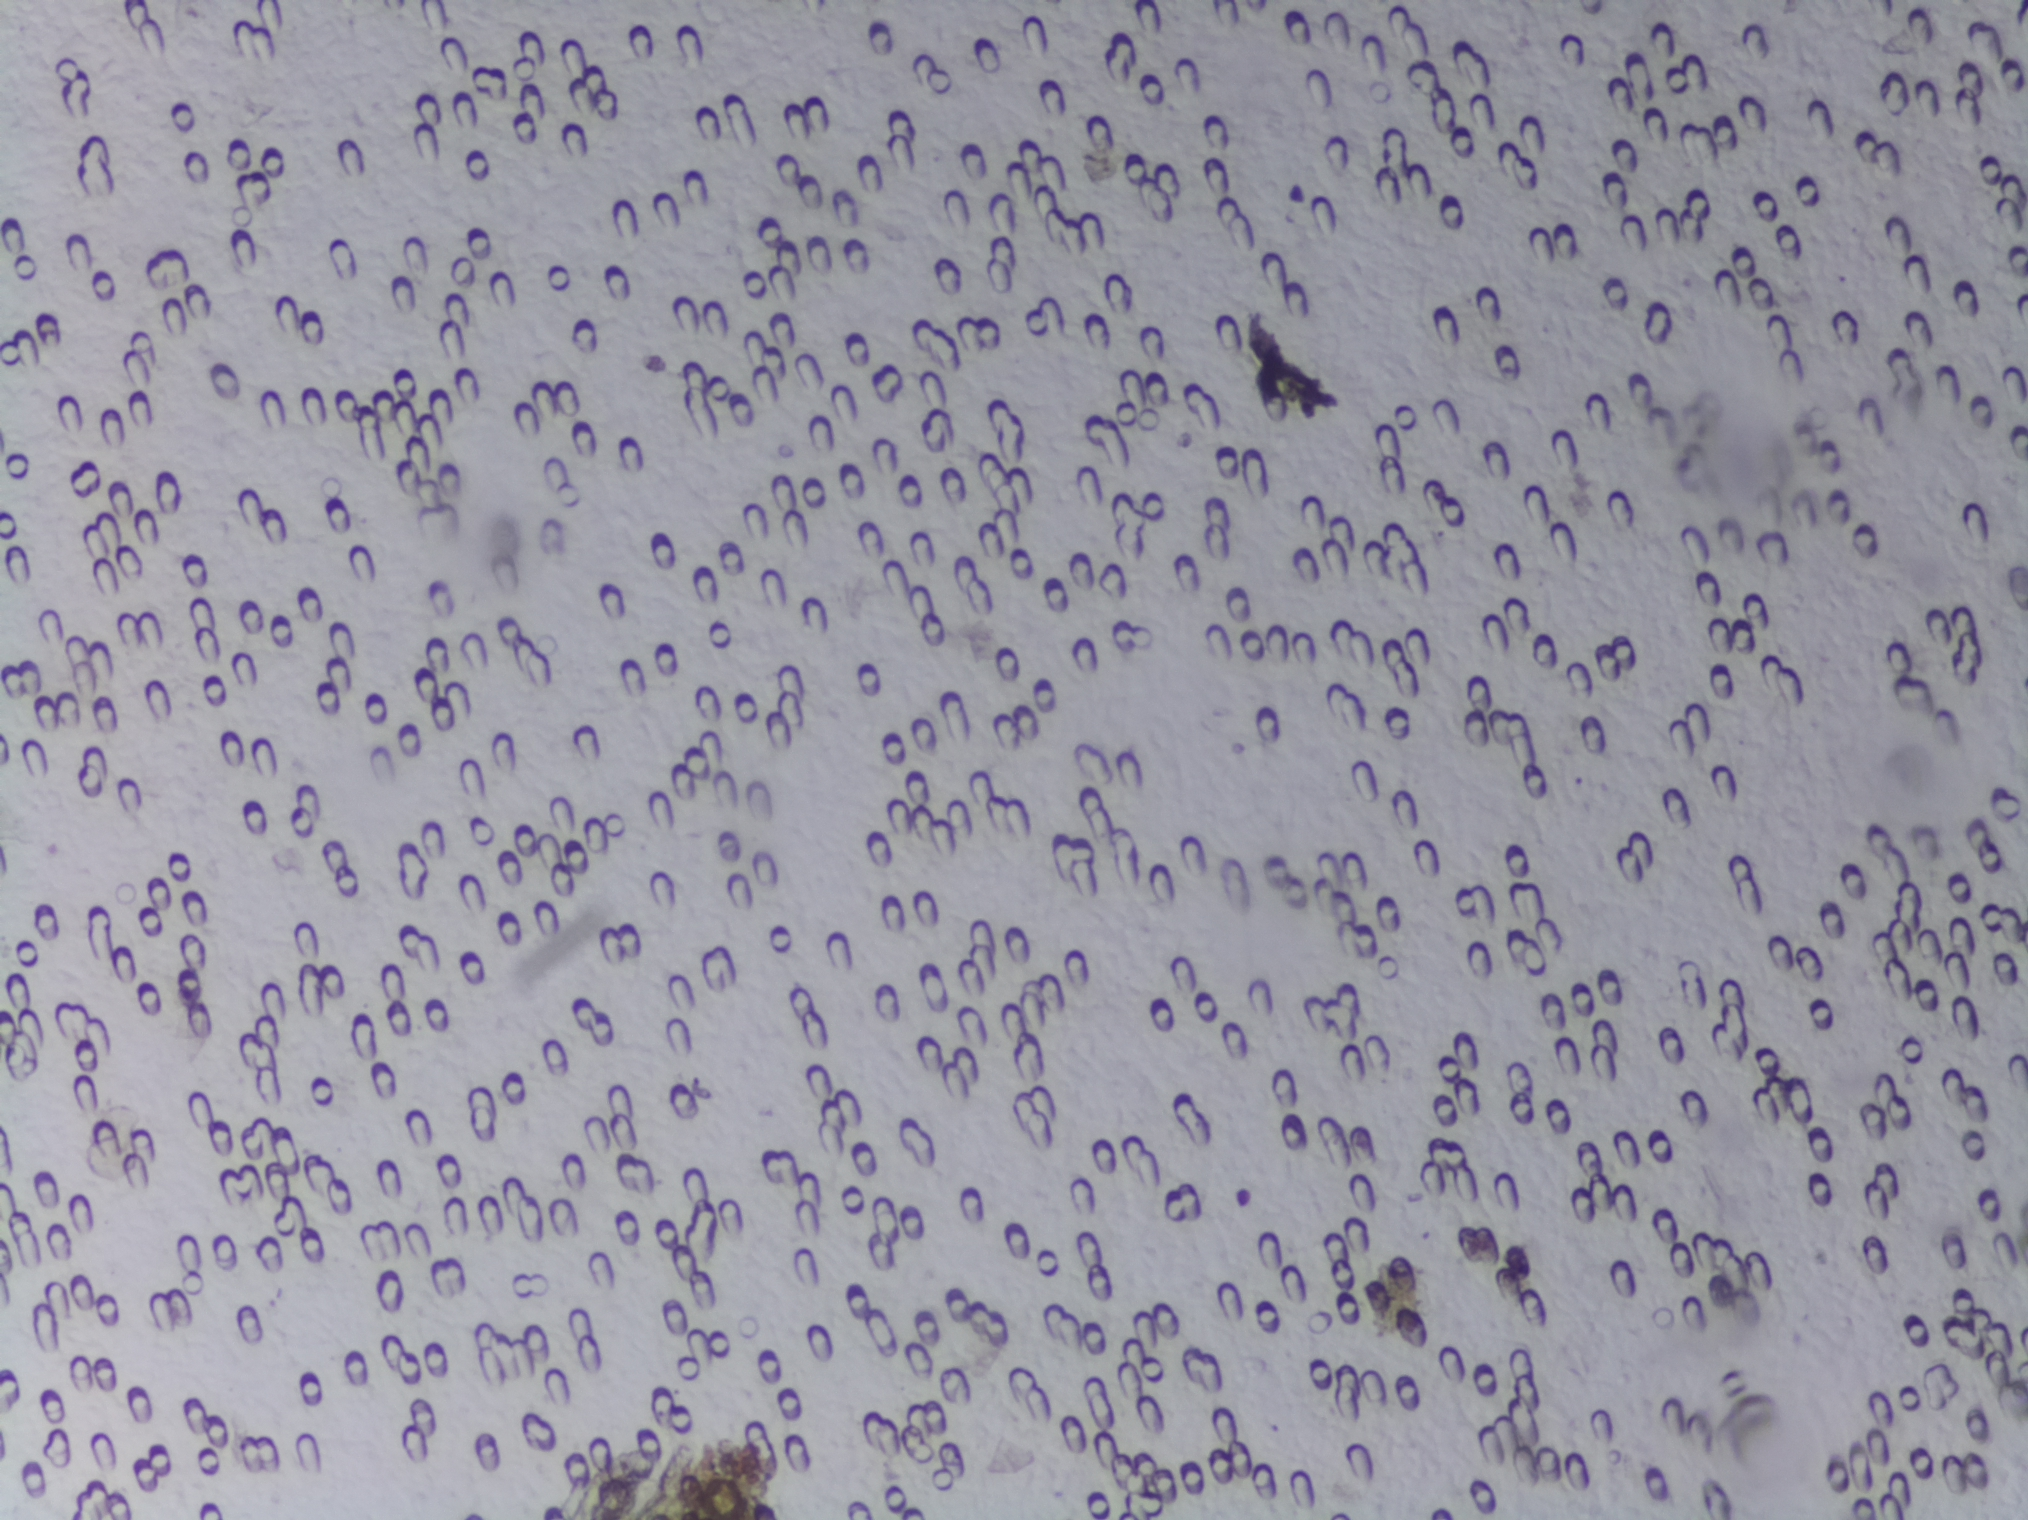
Microscope photograph (4× objective) of a membrane that a urine sample was filtered through. Field of view: about 1.5 mm wide and 1.1 mm high.
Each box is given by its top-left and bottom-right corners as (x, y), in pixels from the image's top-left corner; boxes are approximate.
The expert annotation marks no Schistosoma egg in this field of view.